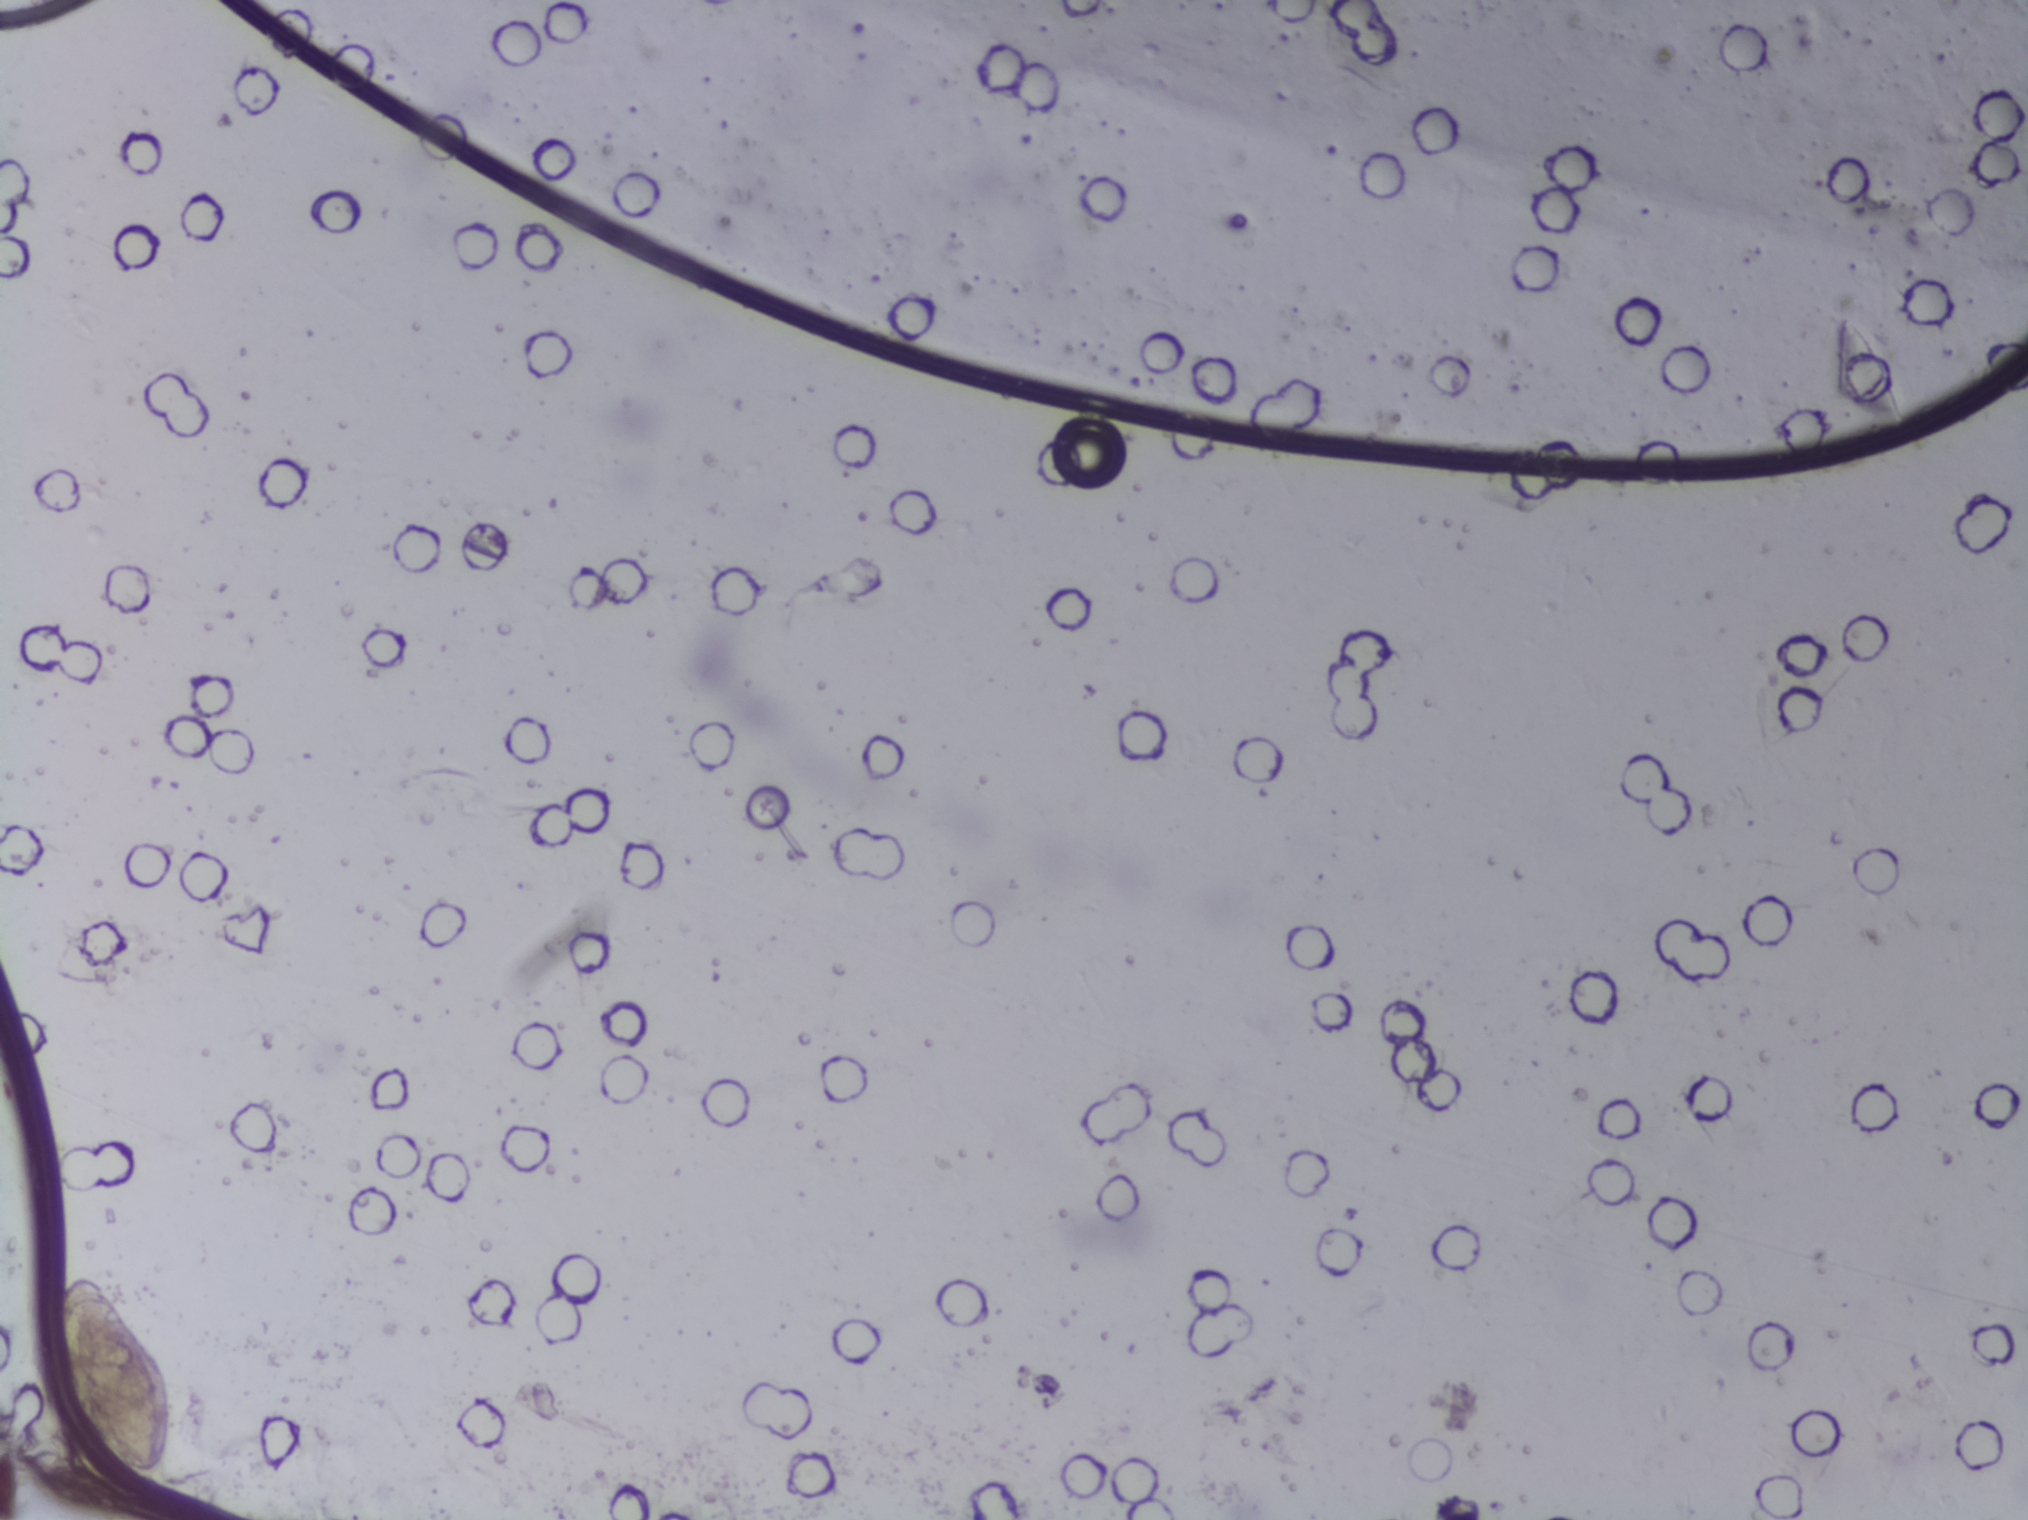
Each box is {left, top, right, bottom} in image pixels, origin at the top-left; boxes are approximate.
Schistosoma egg areas, outlined: {43, 1264, 182, 1479}. A single outlined area may contain several eggs.
Photomicrograph of a urine filtration membrane, 4× objective.